Urine filter membrane photographed through a 4× microscope objective.
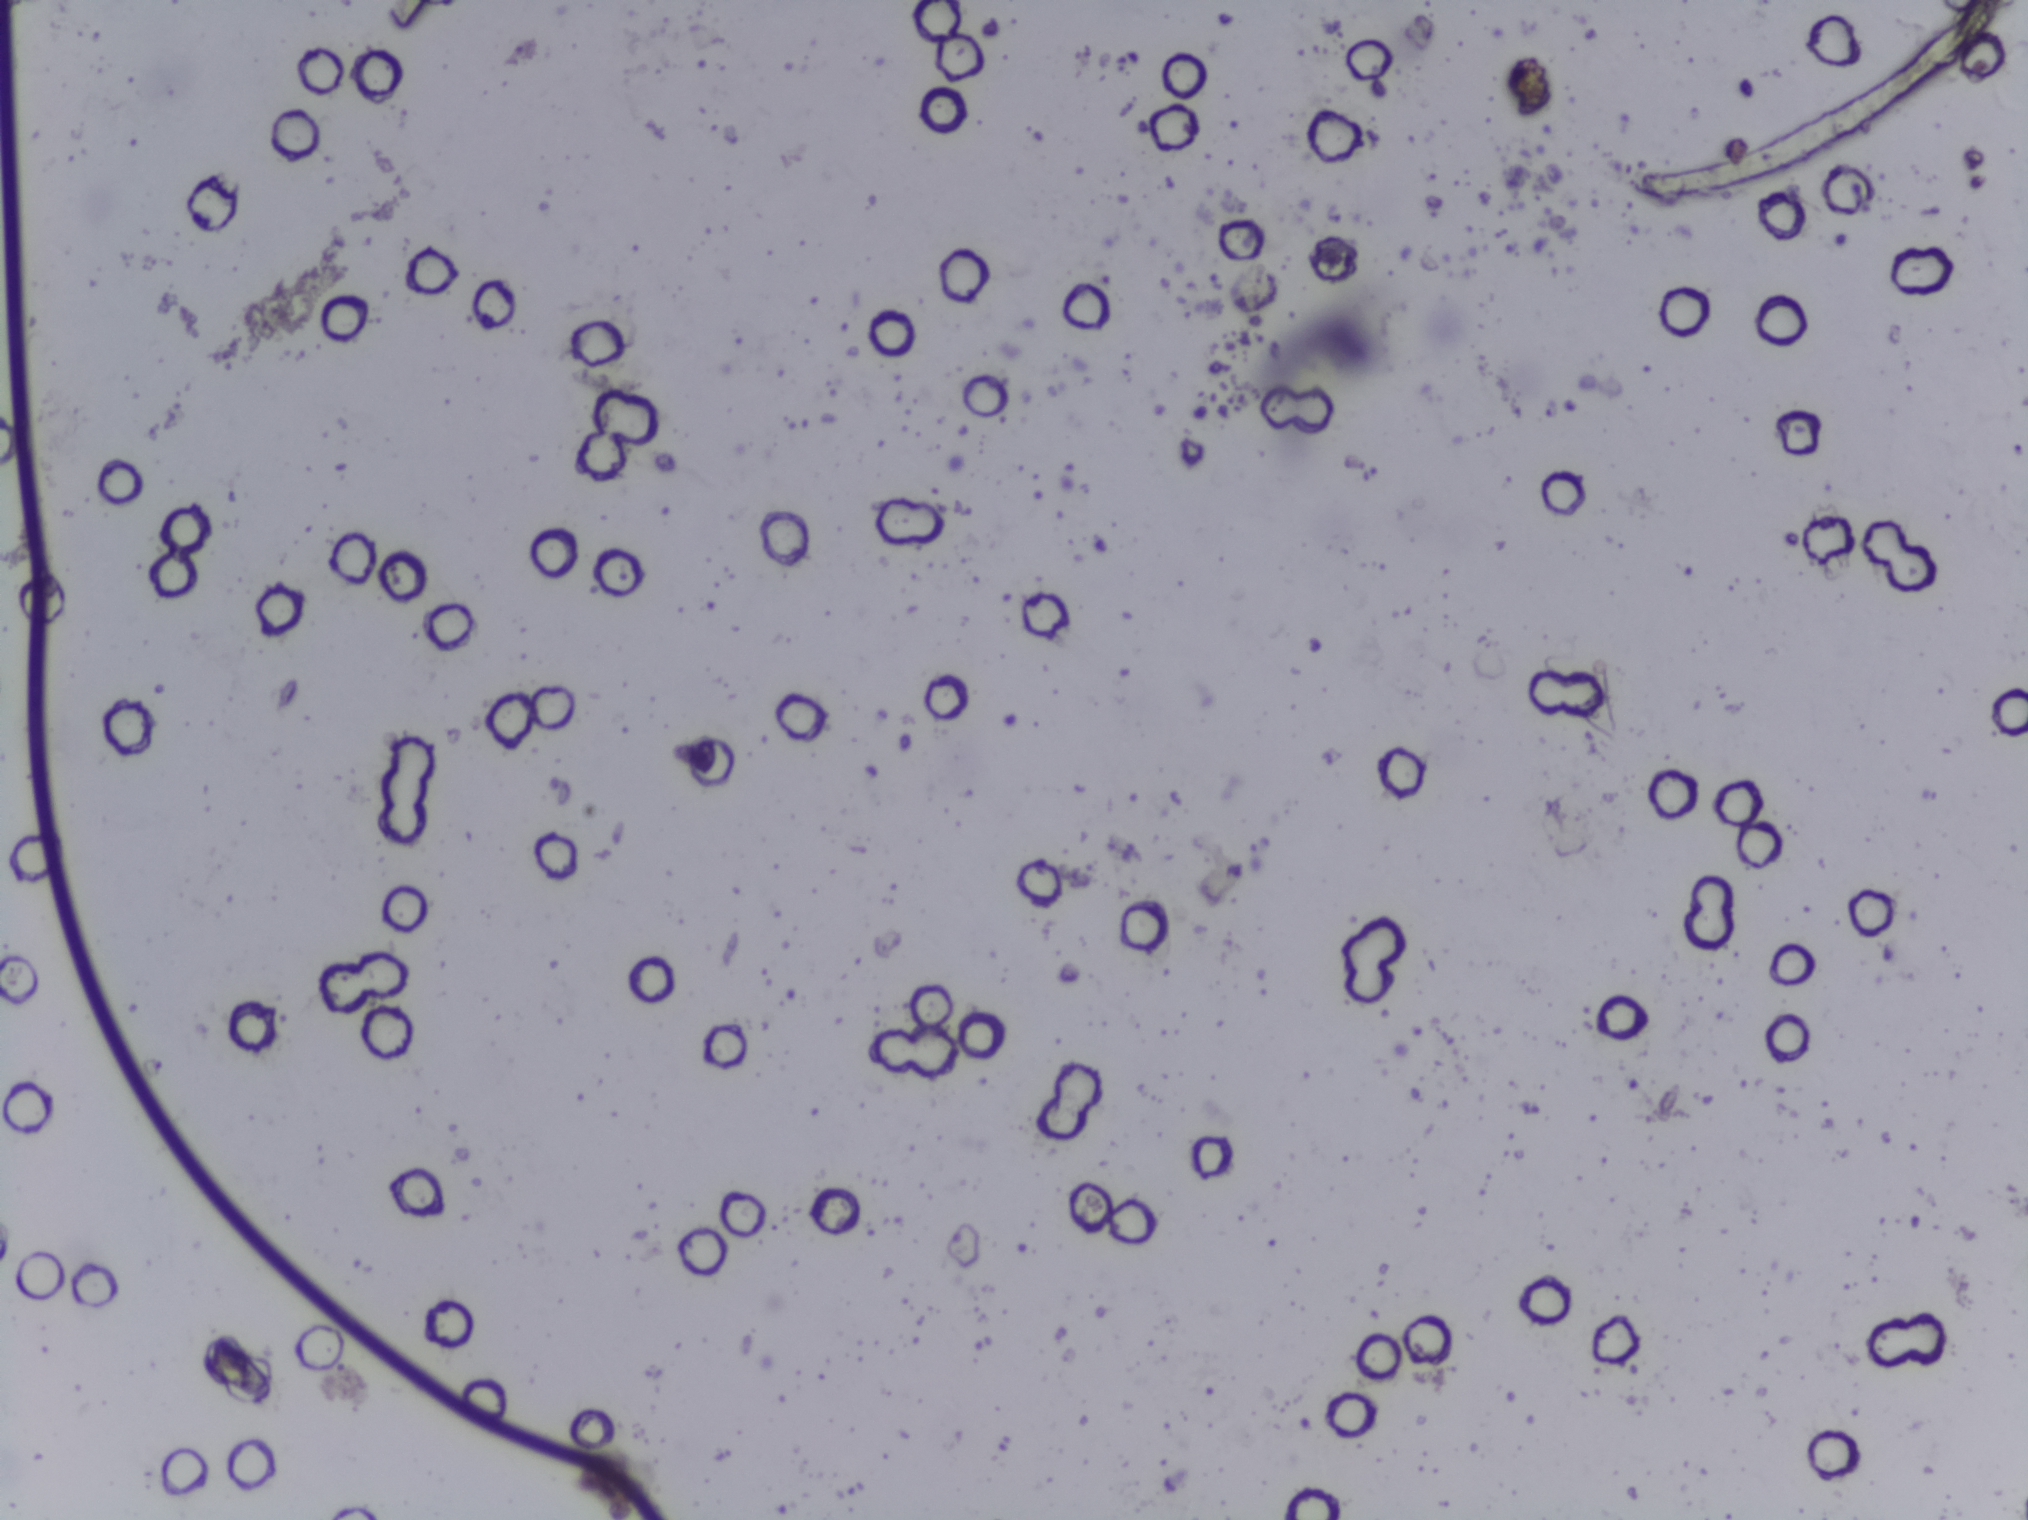
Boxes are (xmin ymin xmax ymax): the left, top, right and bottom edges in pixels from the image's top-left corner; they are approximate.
Schistosoma eggs: none outlined.